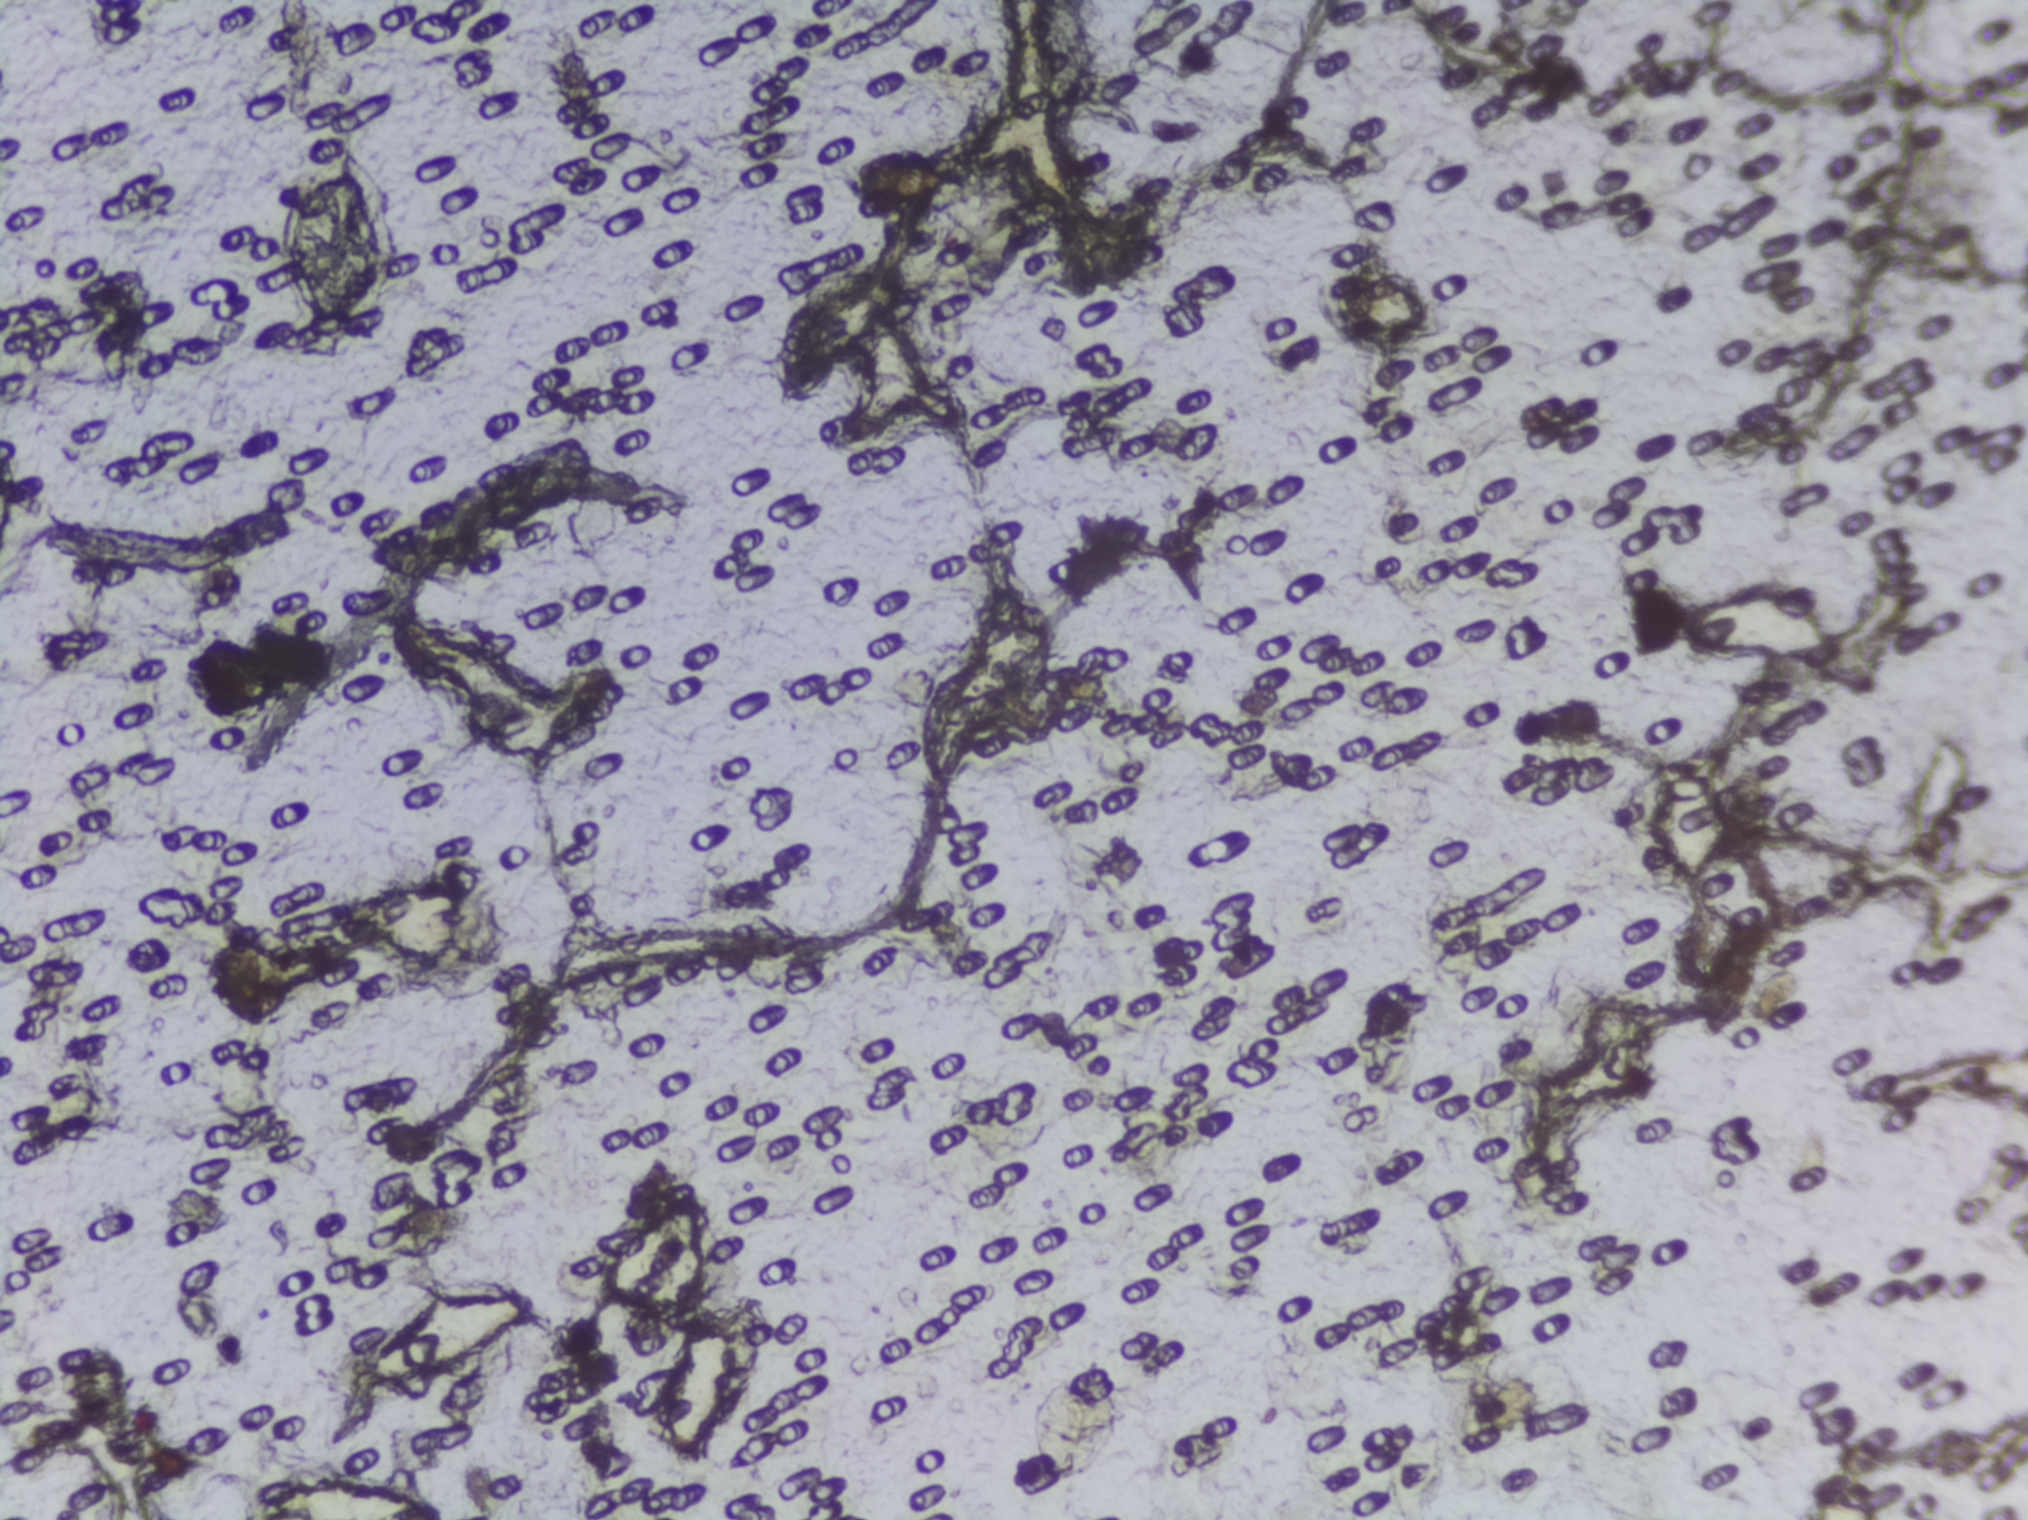
One field of view of a urine filter membrane, 4× objective, 2028 × 1520 pixels.
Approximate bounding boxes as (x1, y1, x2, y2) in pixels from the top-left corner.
Outlined Schistosoma egg areas:
1. (278, 145, 399, 331)
The marked pixels themselves, not the box around them, cover about 0.6% of the image. A single outlined area may contain several eggs.